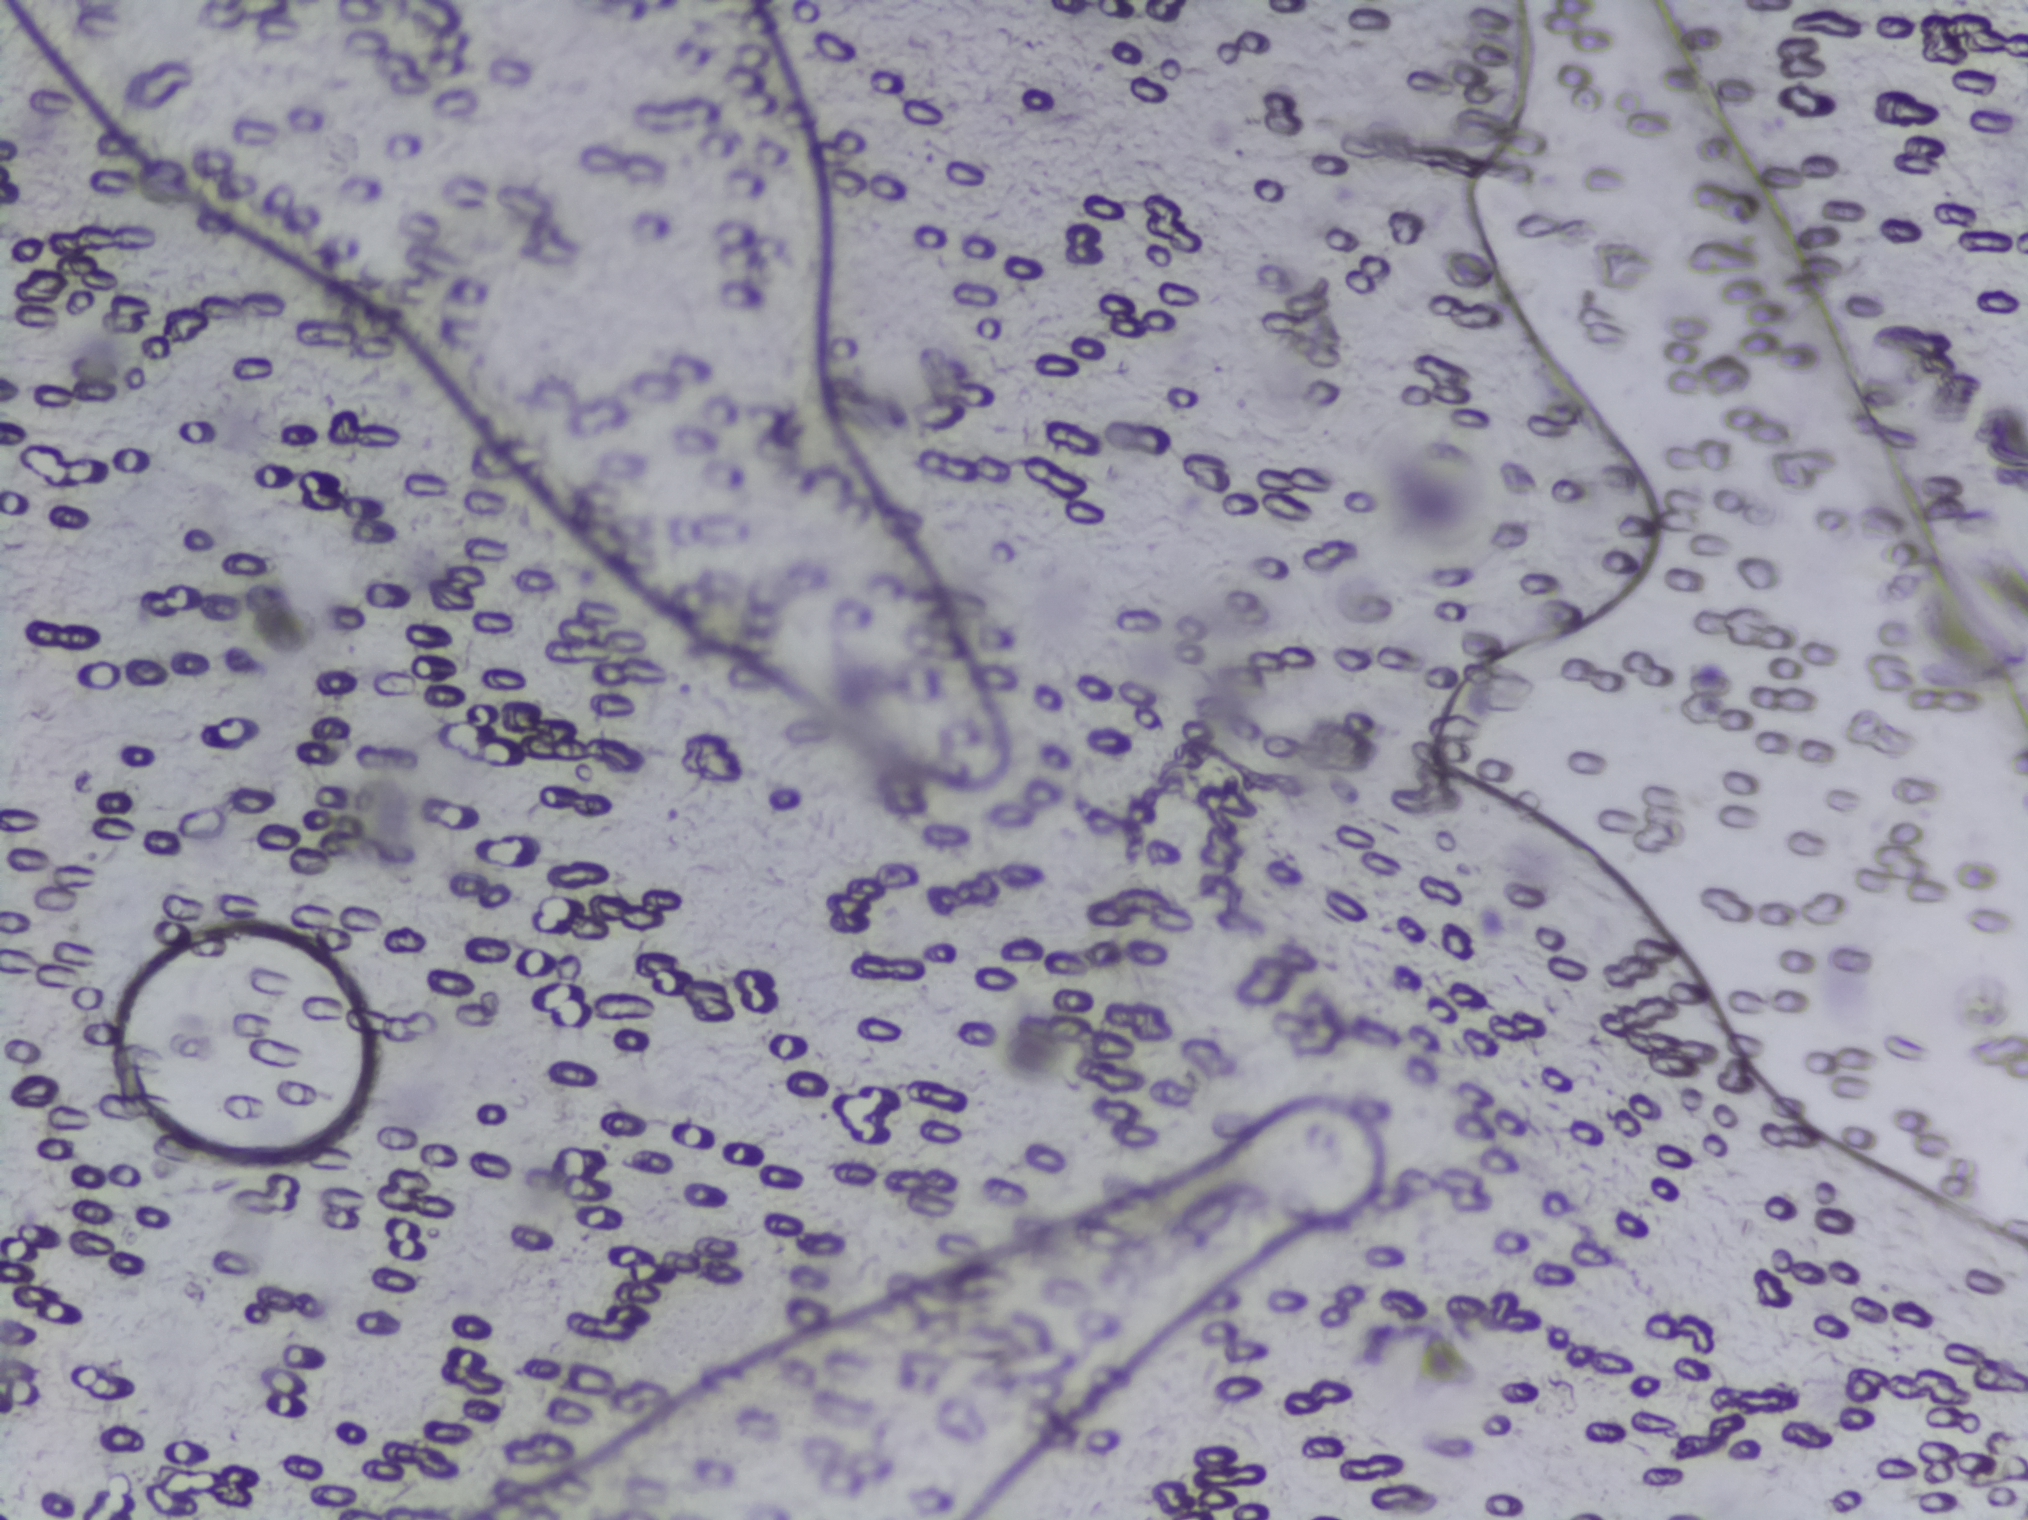
One field of view of a urine filter membrane, 4× objective, 2028 × 1520 pixels.
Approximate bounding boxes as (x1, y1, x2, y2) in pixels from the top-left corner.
No area of this image was outlined as a Schistosoma egg.